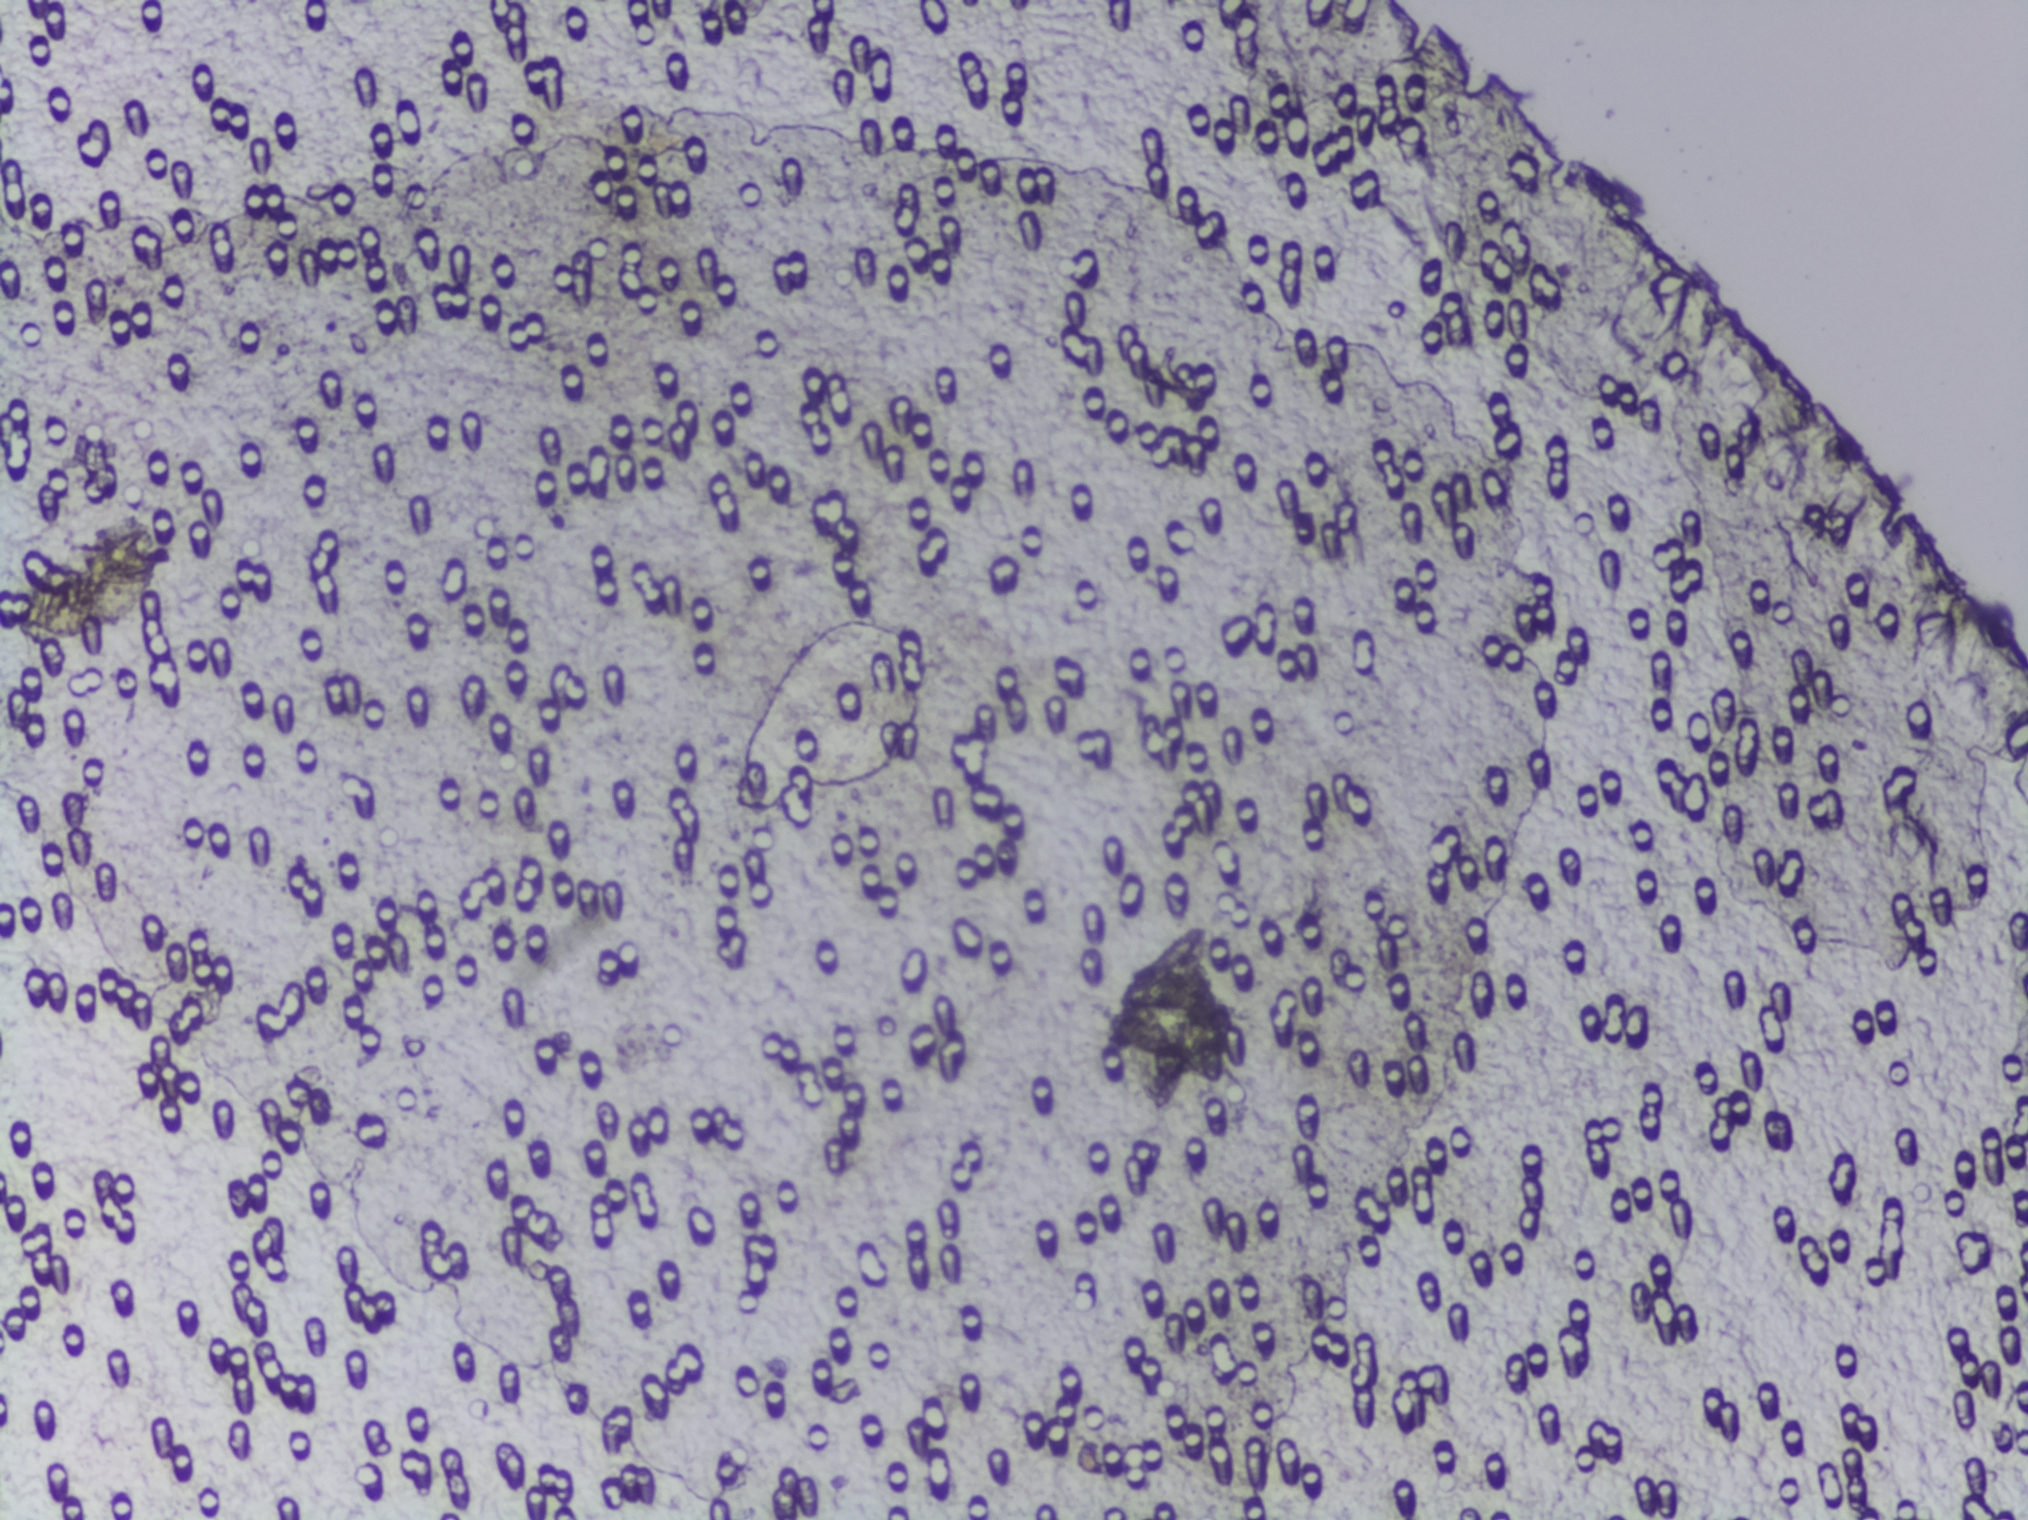
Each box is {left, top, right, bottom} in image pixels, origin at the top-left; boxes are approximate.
No area of this image was outlined as a Schistosoma egg.
One field of view of a urine filter membrane, 4× objective, 2028 × 1520 pixels.